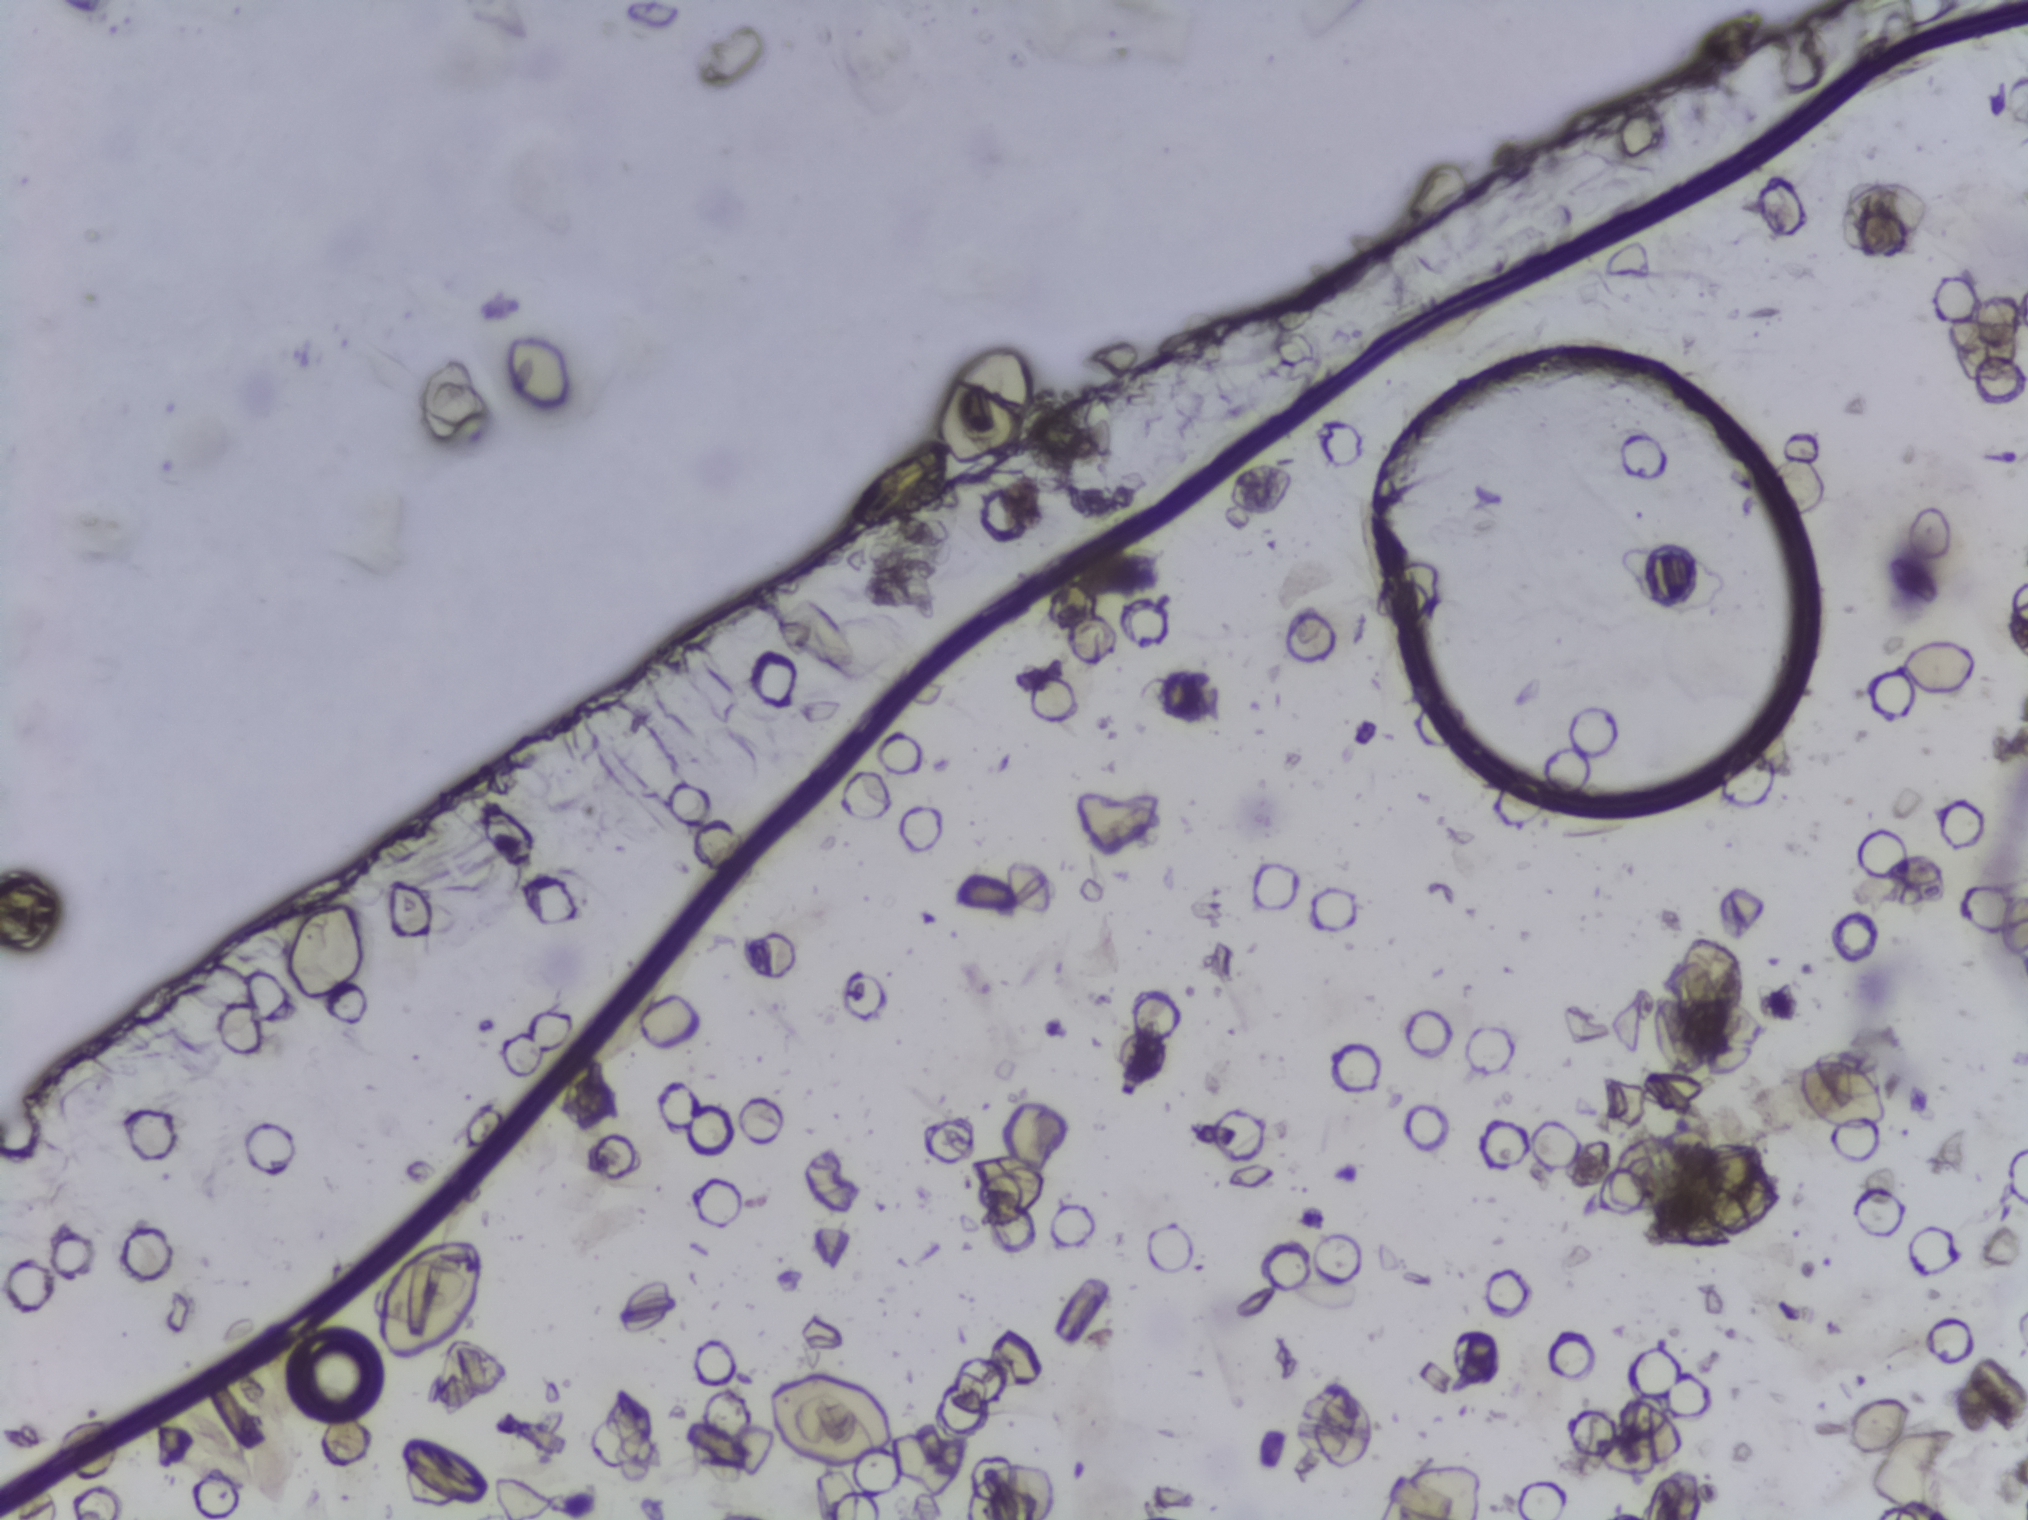
Photomicrograph of a urine filtration membrane, 4× objective. Field of view: about 1.5 mm wide and 1.1 mm high.
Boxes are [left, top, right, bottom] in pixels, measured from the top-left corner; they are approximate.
Schistosoma eggs: none outlined.